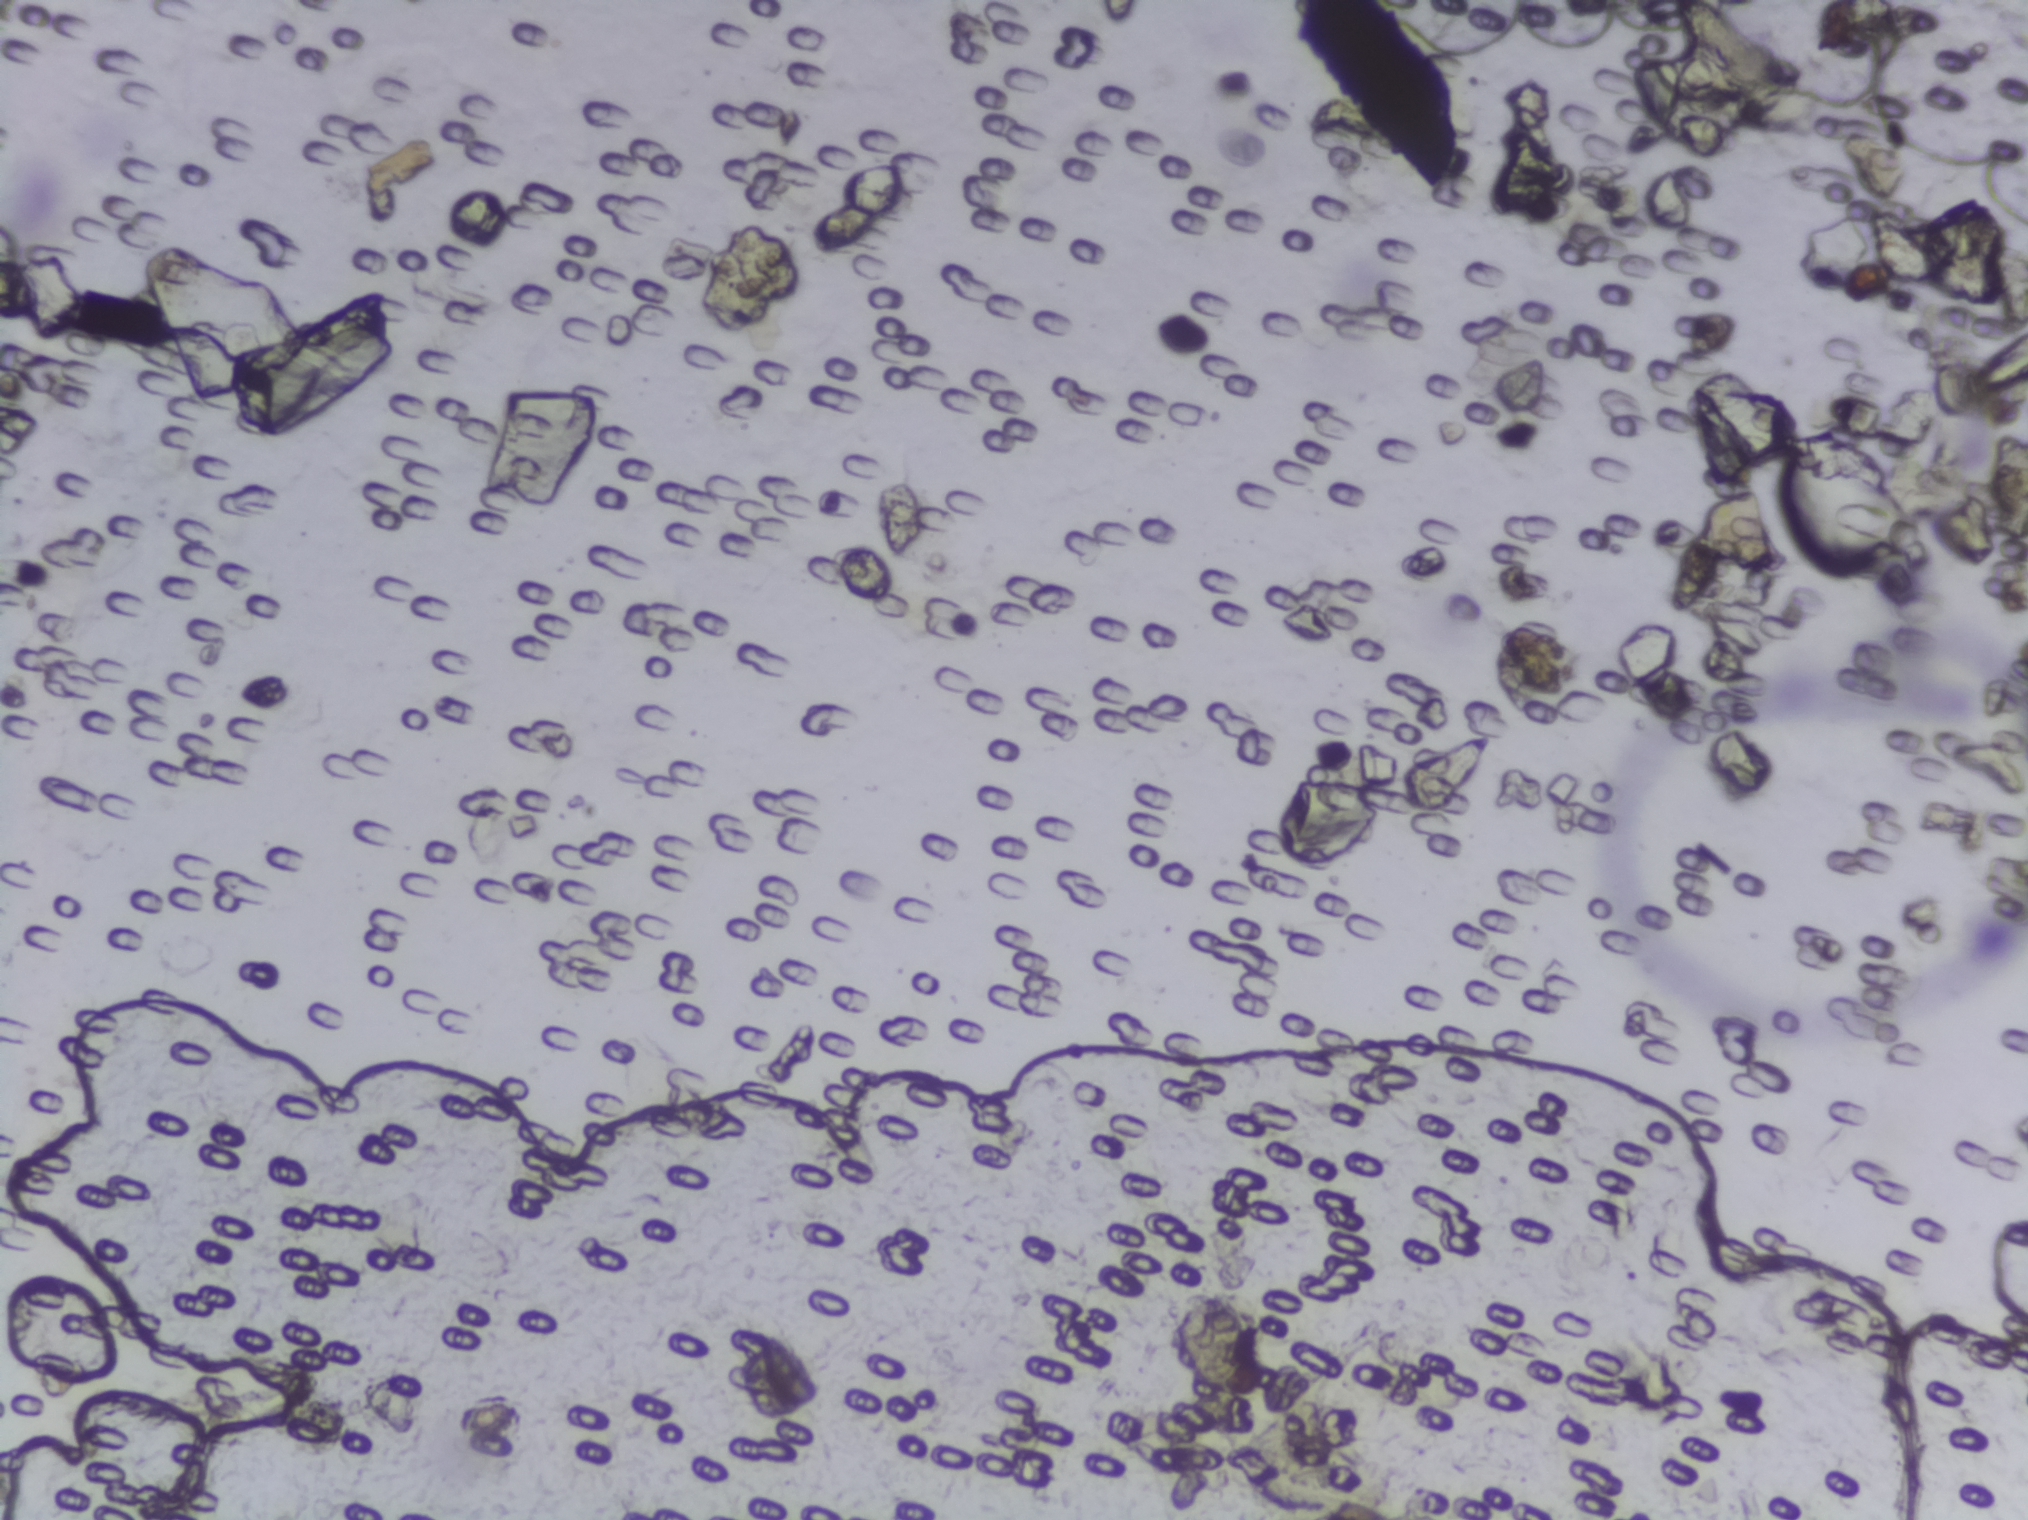
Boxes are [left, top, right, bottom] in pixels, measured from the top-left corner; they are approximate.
The expert annotation outlines no Schistosoma egg in this image.
One field of view of a urine filter membrane, 4× objective, 2028 × 1520 pixels. Field of view: about 1.5 mm wide and 1.1 mm high.